Photomicrograph of a urine filtration membrane, 4× objective.
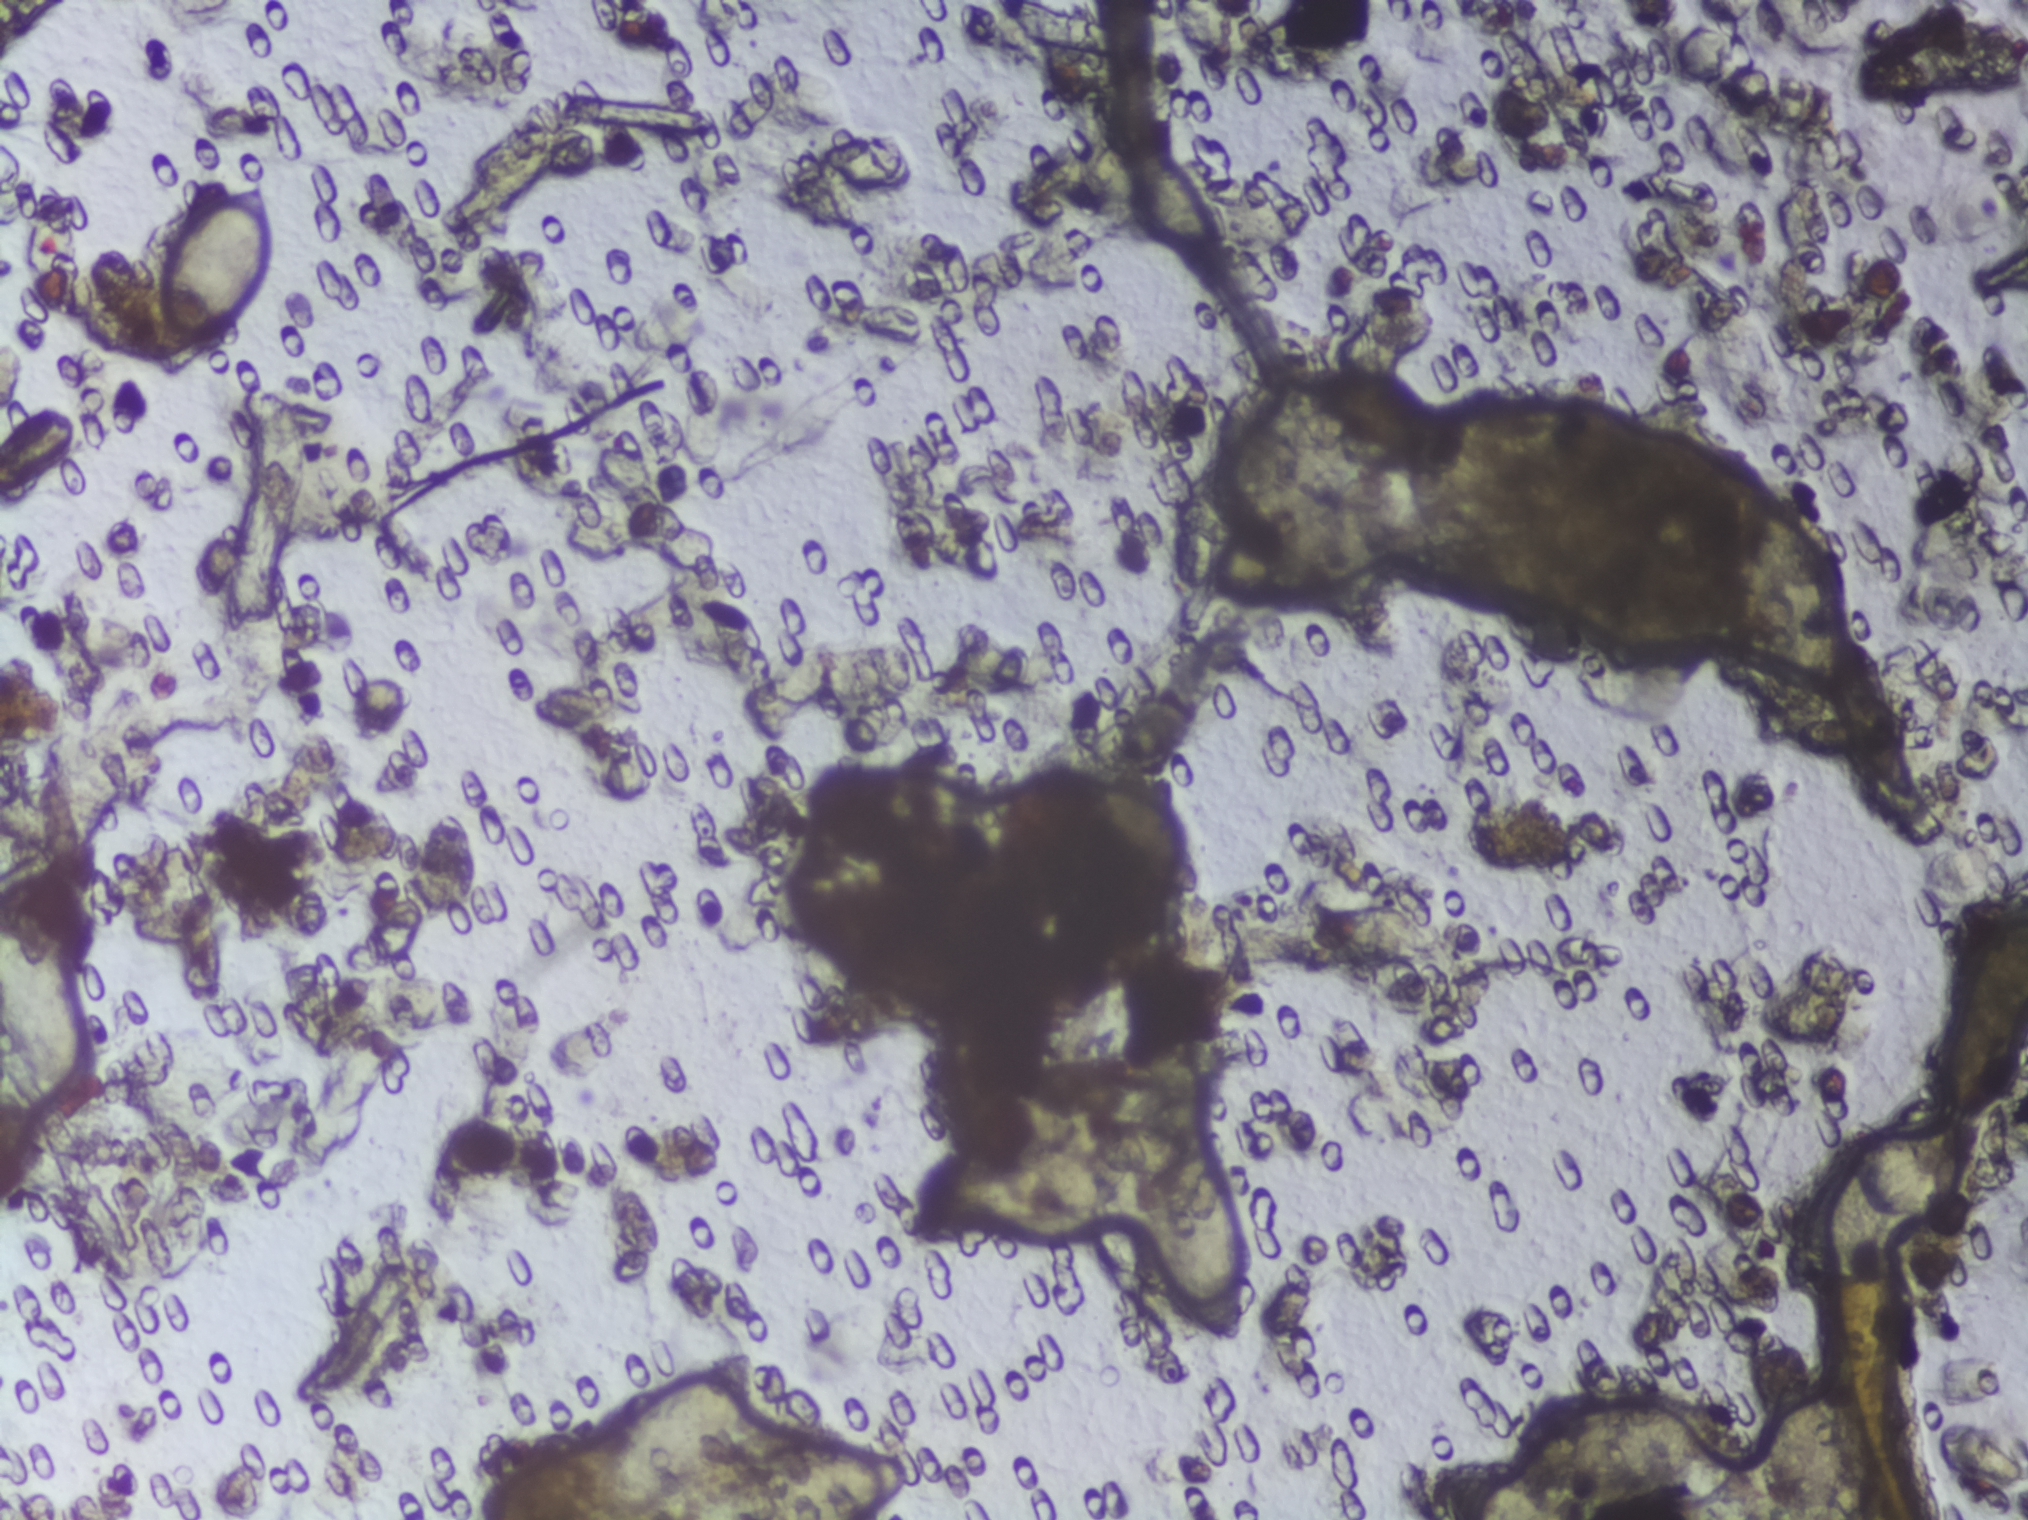
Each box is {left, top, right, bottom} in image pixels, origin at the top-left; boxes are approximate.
Areas outlined as Schistosoma eggs: {0, 882, 102, 1094} (reaching the left edge of the frame); {153, 179, 272, 350}; {480, 1350, 754, 1519} (reaching the bottom edge of the frame); {668, 1442, 904, 1519} (reaching the bottom edge of the frame); {925, 1135, 1123, 1226}; {1131, 1119, 1245, 1346}; {1207, 487, 1425, 606}; {1416, 1390, 1731, 1519} (reaching the bottom edge of the frame); {1760, 1352, 1869, 1519} (reaching the bottom edge of the frame); {1780, 1112, 1967, 1295}. An outlined area can hold more than one egg.